Photograph from an automated digital microscope: urine filter membrane, 4× objective.
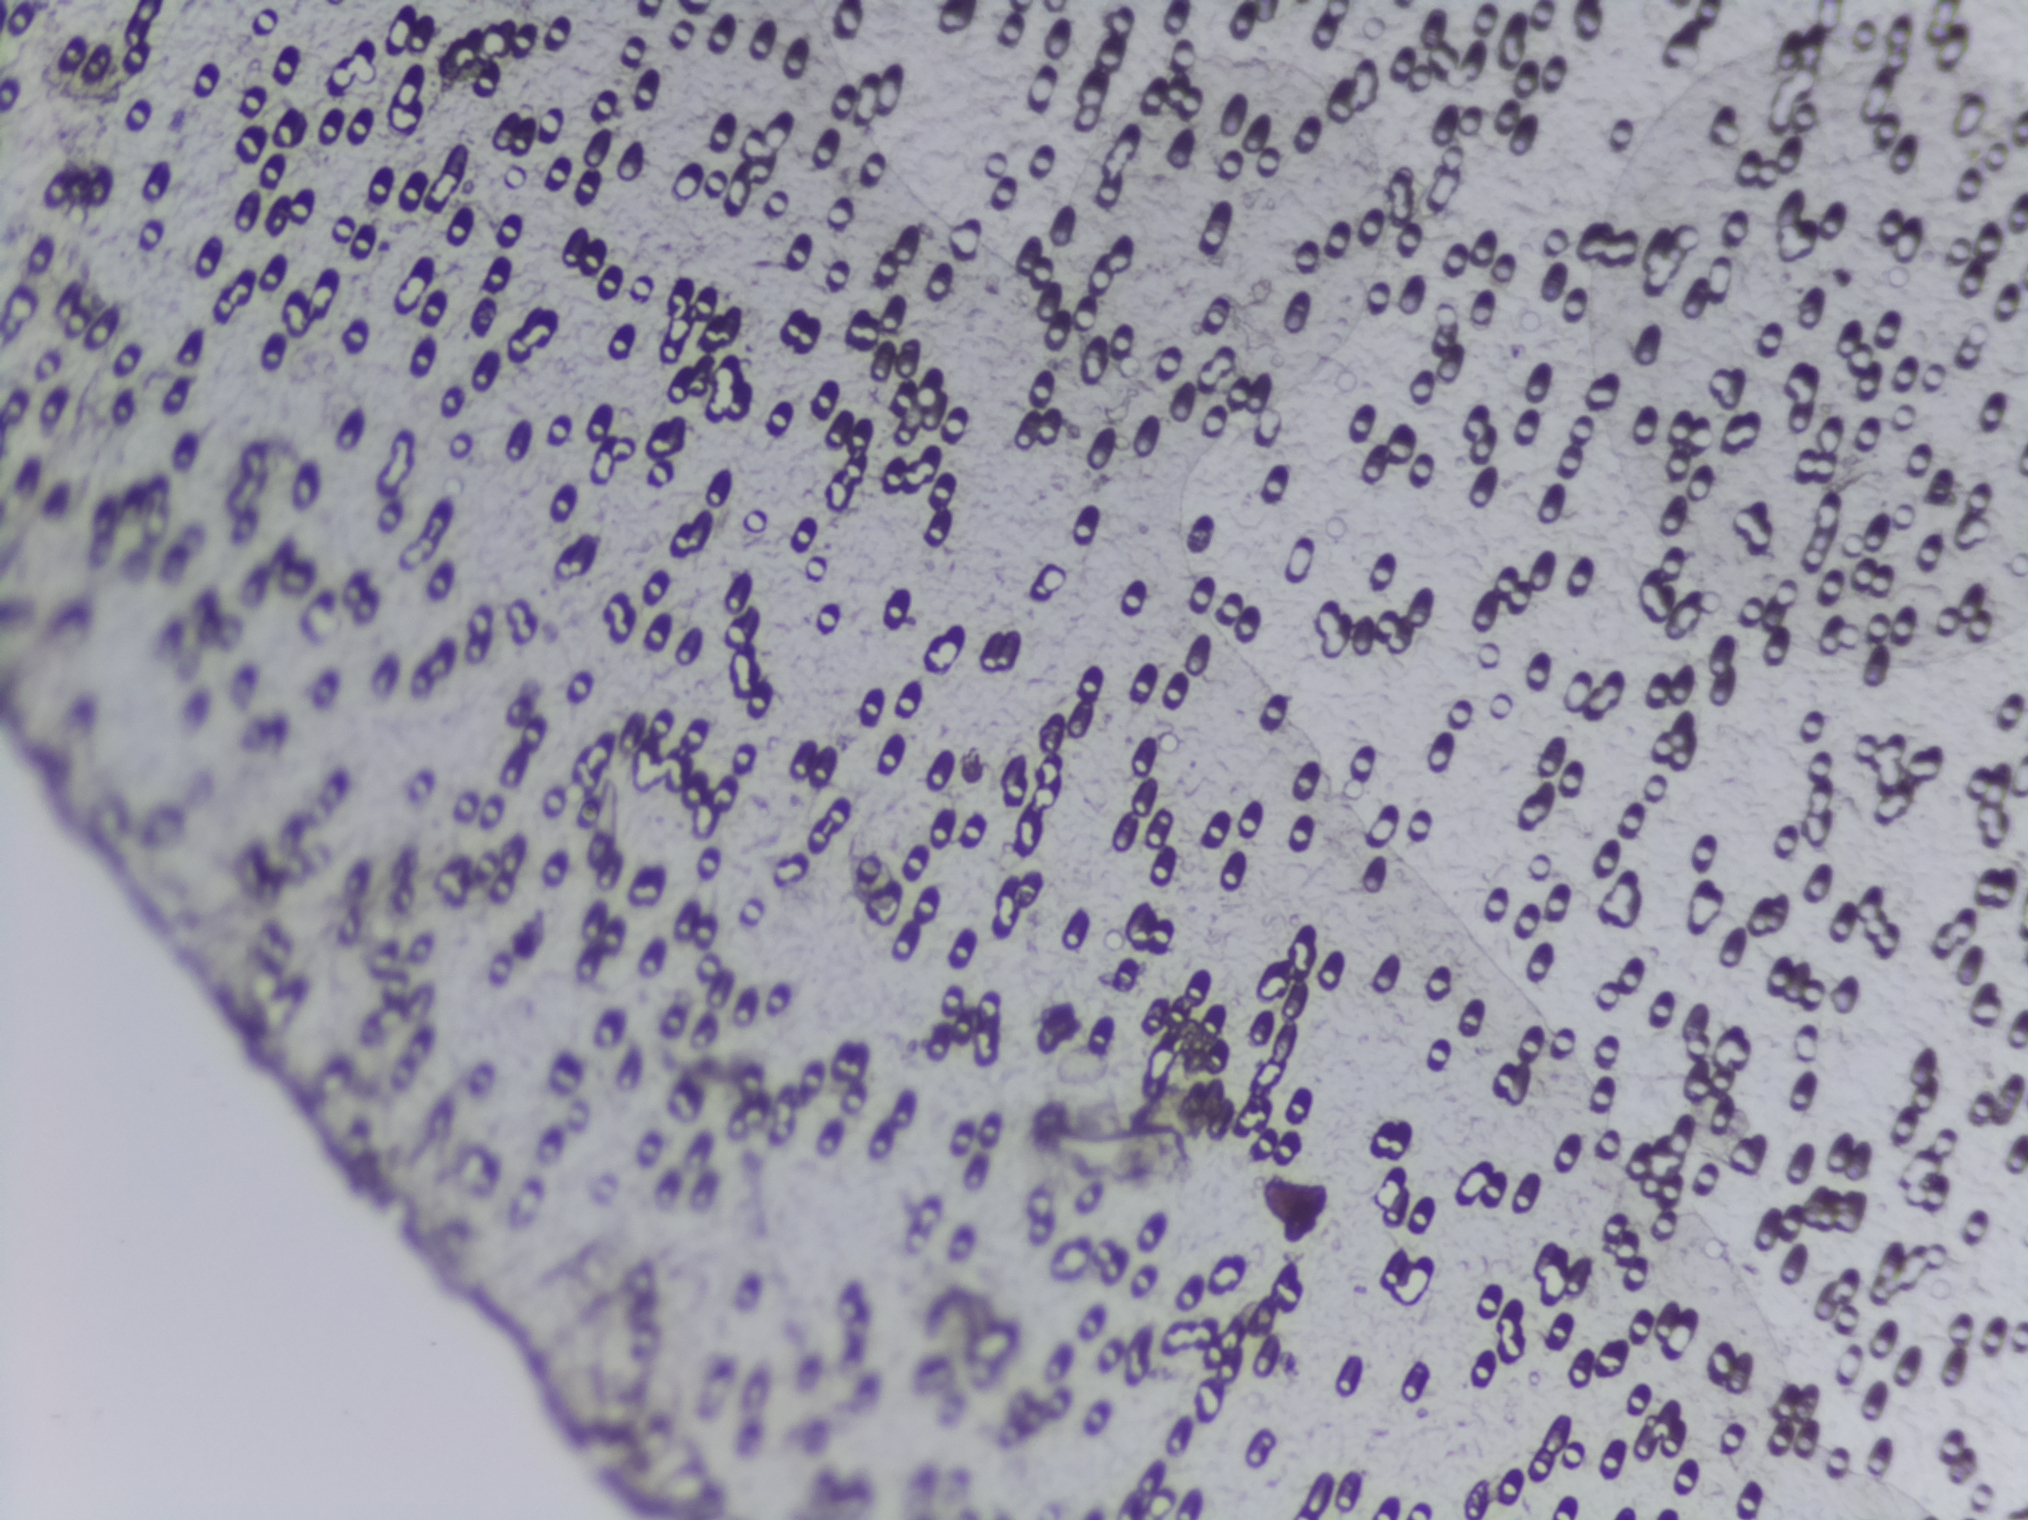
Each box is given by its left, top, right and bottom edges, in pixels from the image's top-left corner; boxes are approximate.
No area of this image was outlined as a Schistosoma egg.